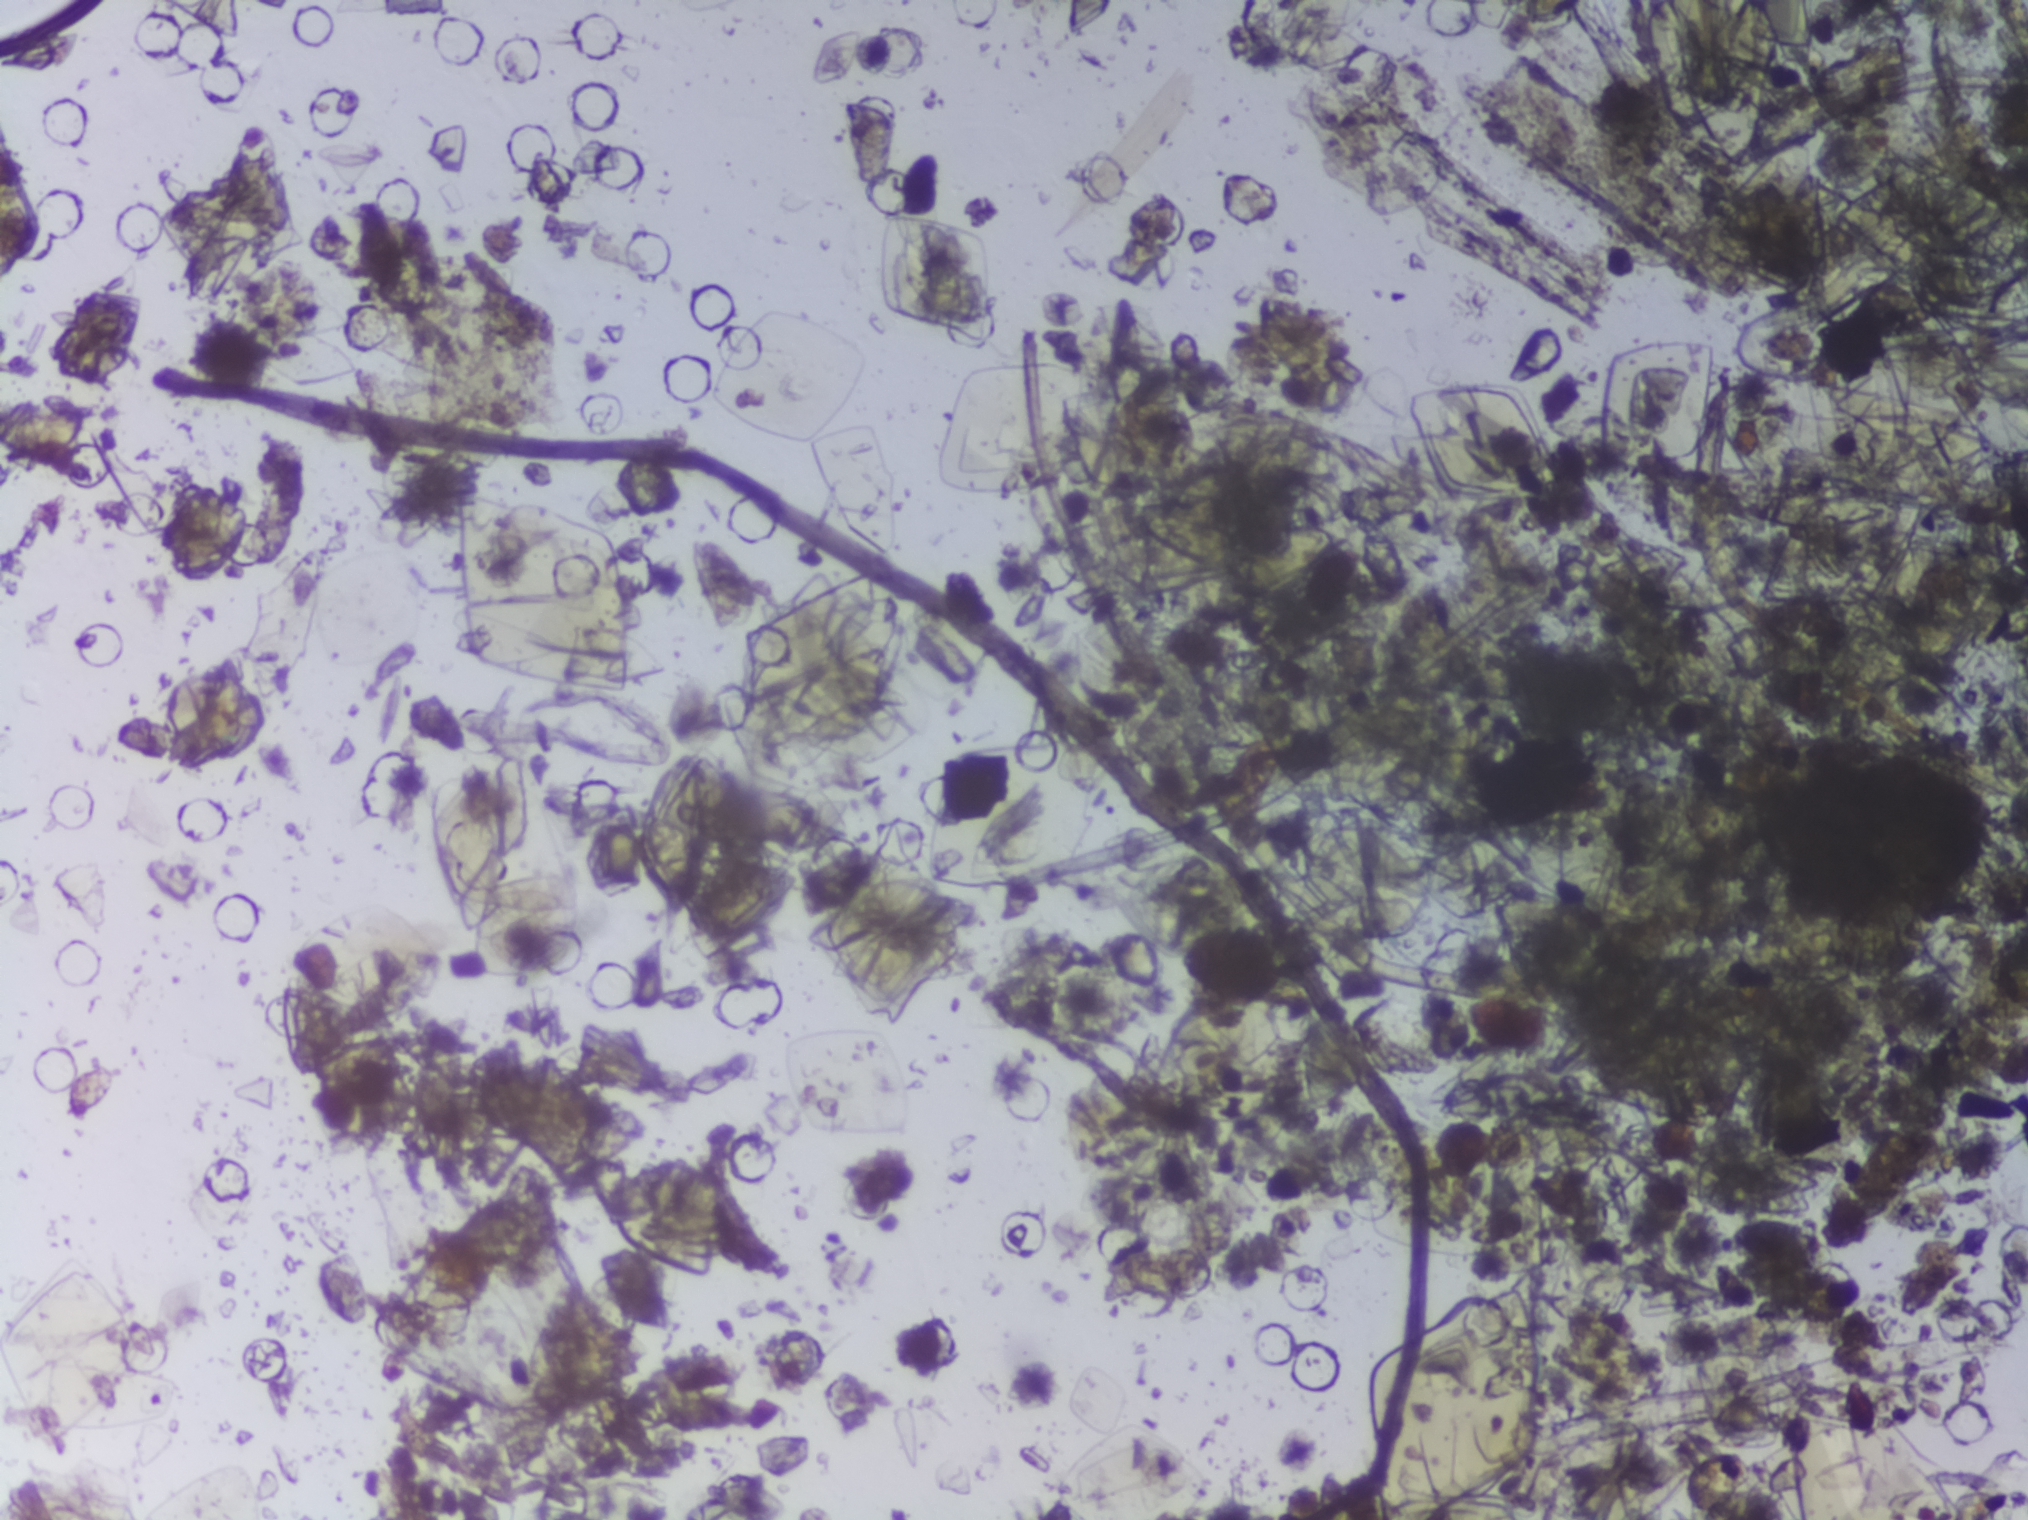
Microscope photograph (4× objective) of a membrane that a urine sample was filtered through.
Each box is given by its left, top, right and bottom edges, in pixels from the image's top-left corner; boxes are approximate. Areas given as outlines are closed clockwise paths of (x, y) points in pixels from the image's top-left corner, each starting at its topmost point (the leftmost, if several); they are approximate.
Schistosoma eggs: none outlined.